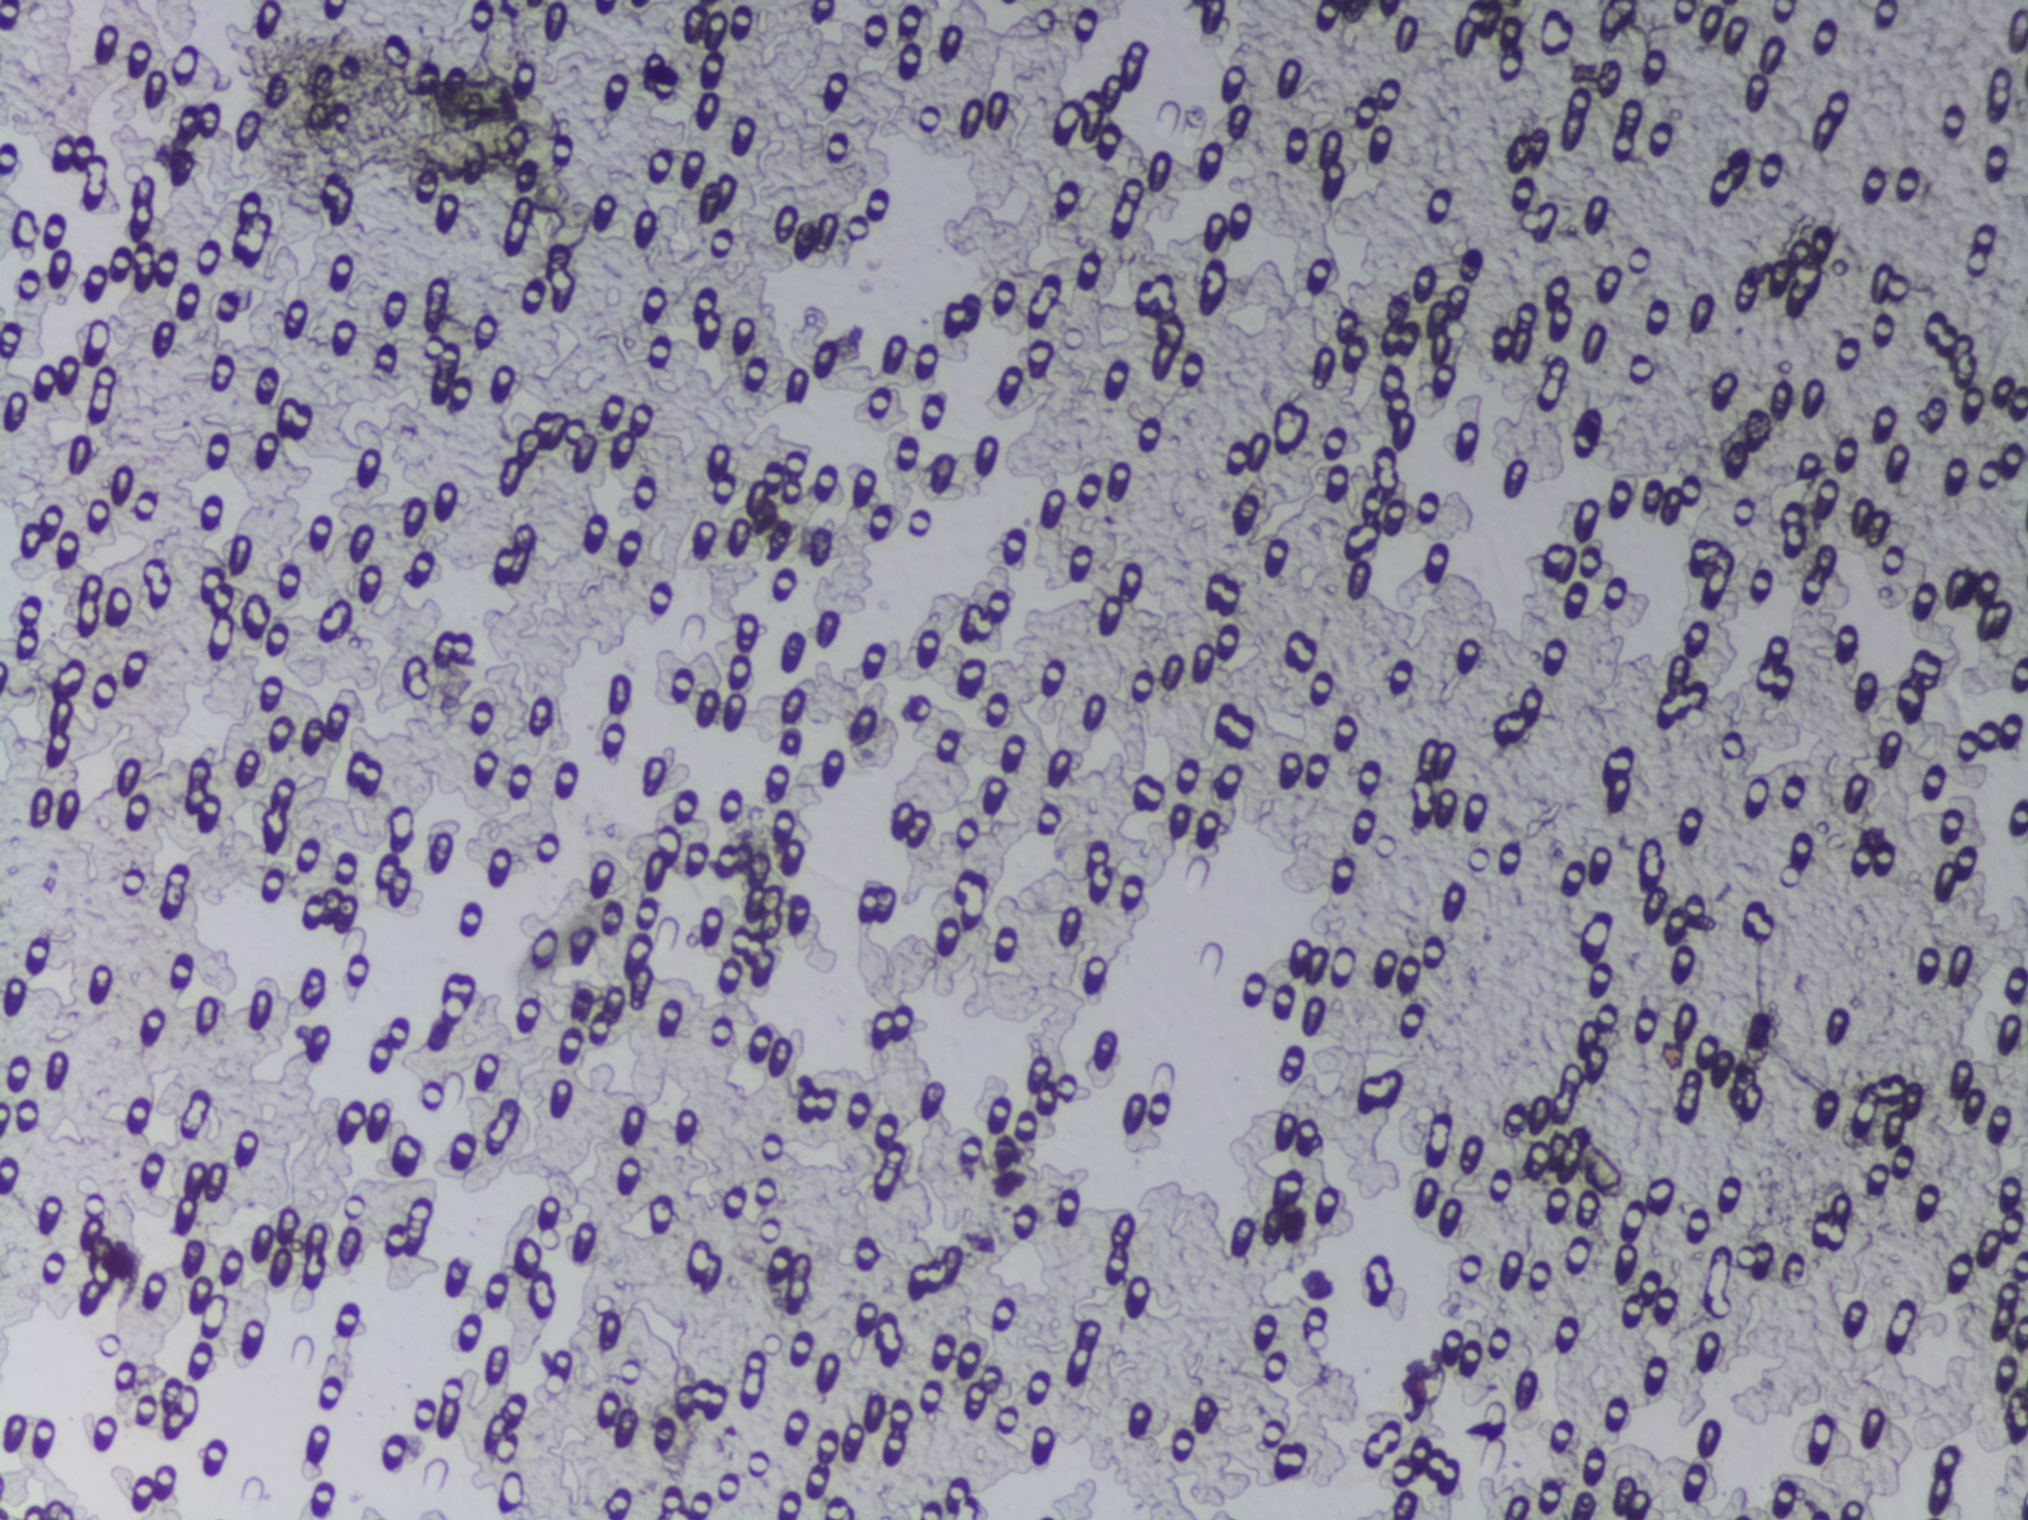
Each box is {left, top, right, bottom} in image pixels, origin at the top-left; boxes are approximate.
No Schistosoma egg is outlined in this image's expert annotation.
Microscope photograph (4× objective) of a membrane that a urine sample was filtered through.